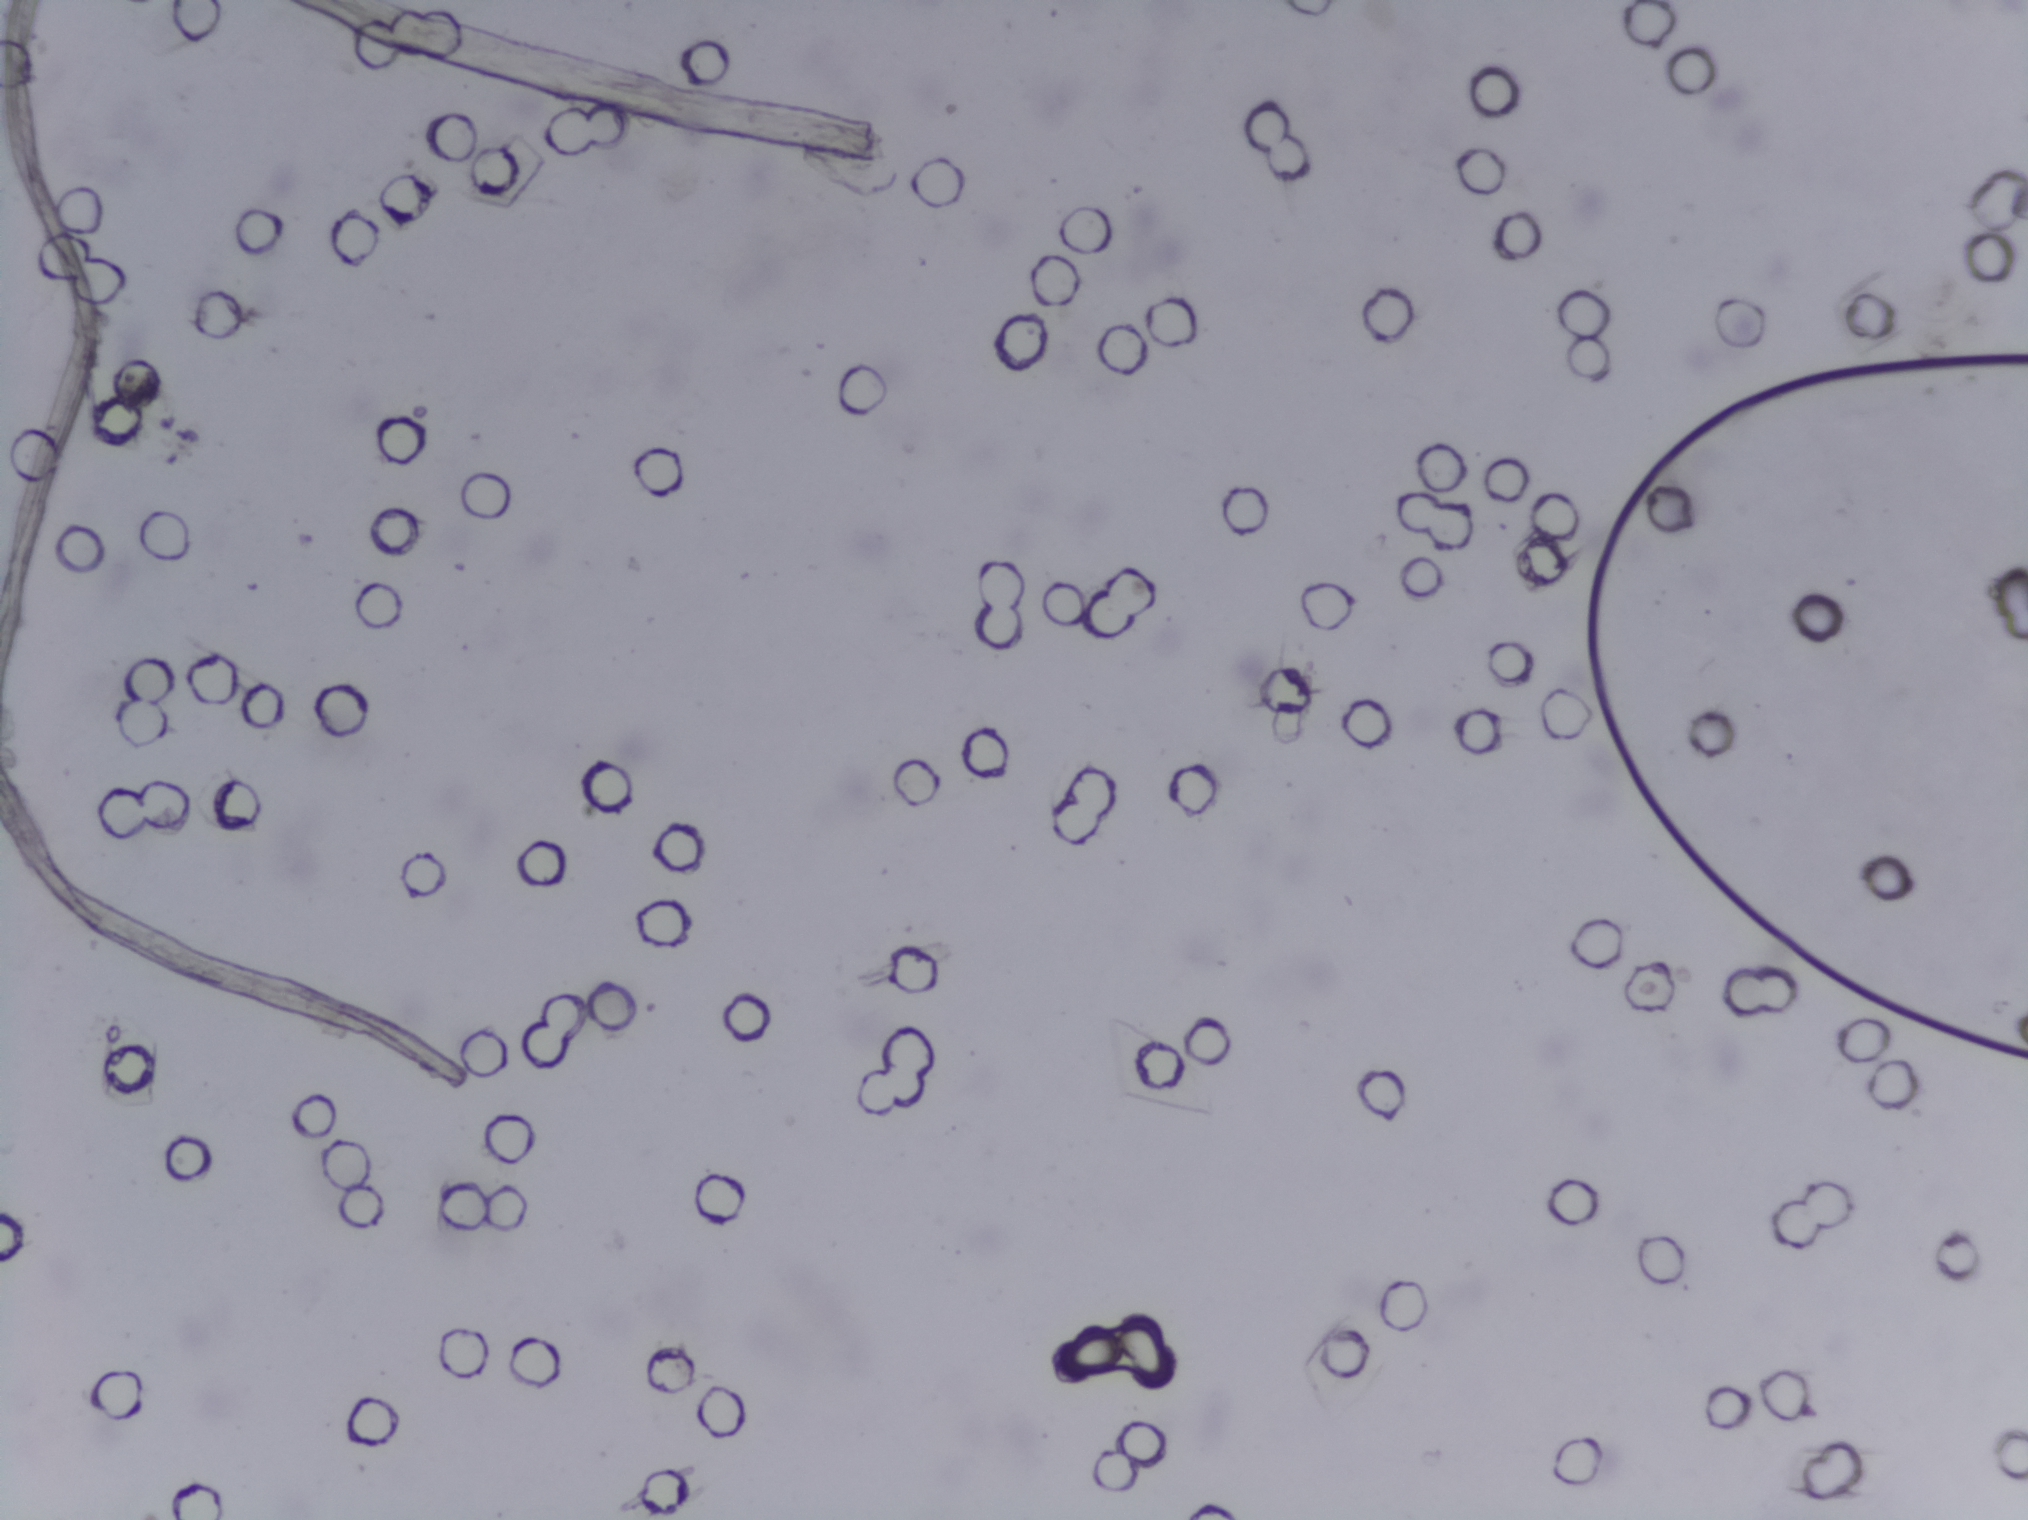
One field of view of a urine filter membrane, 4× objective, 2028 × 1520 pixels. Field of view: about 1.5 mm wide and 1.1 mm high.
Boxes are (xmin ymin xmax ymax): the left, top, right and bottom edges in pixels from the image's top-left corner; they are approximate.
Schistosoma eggs: none outlined.